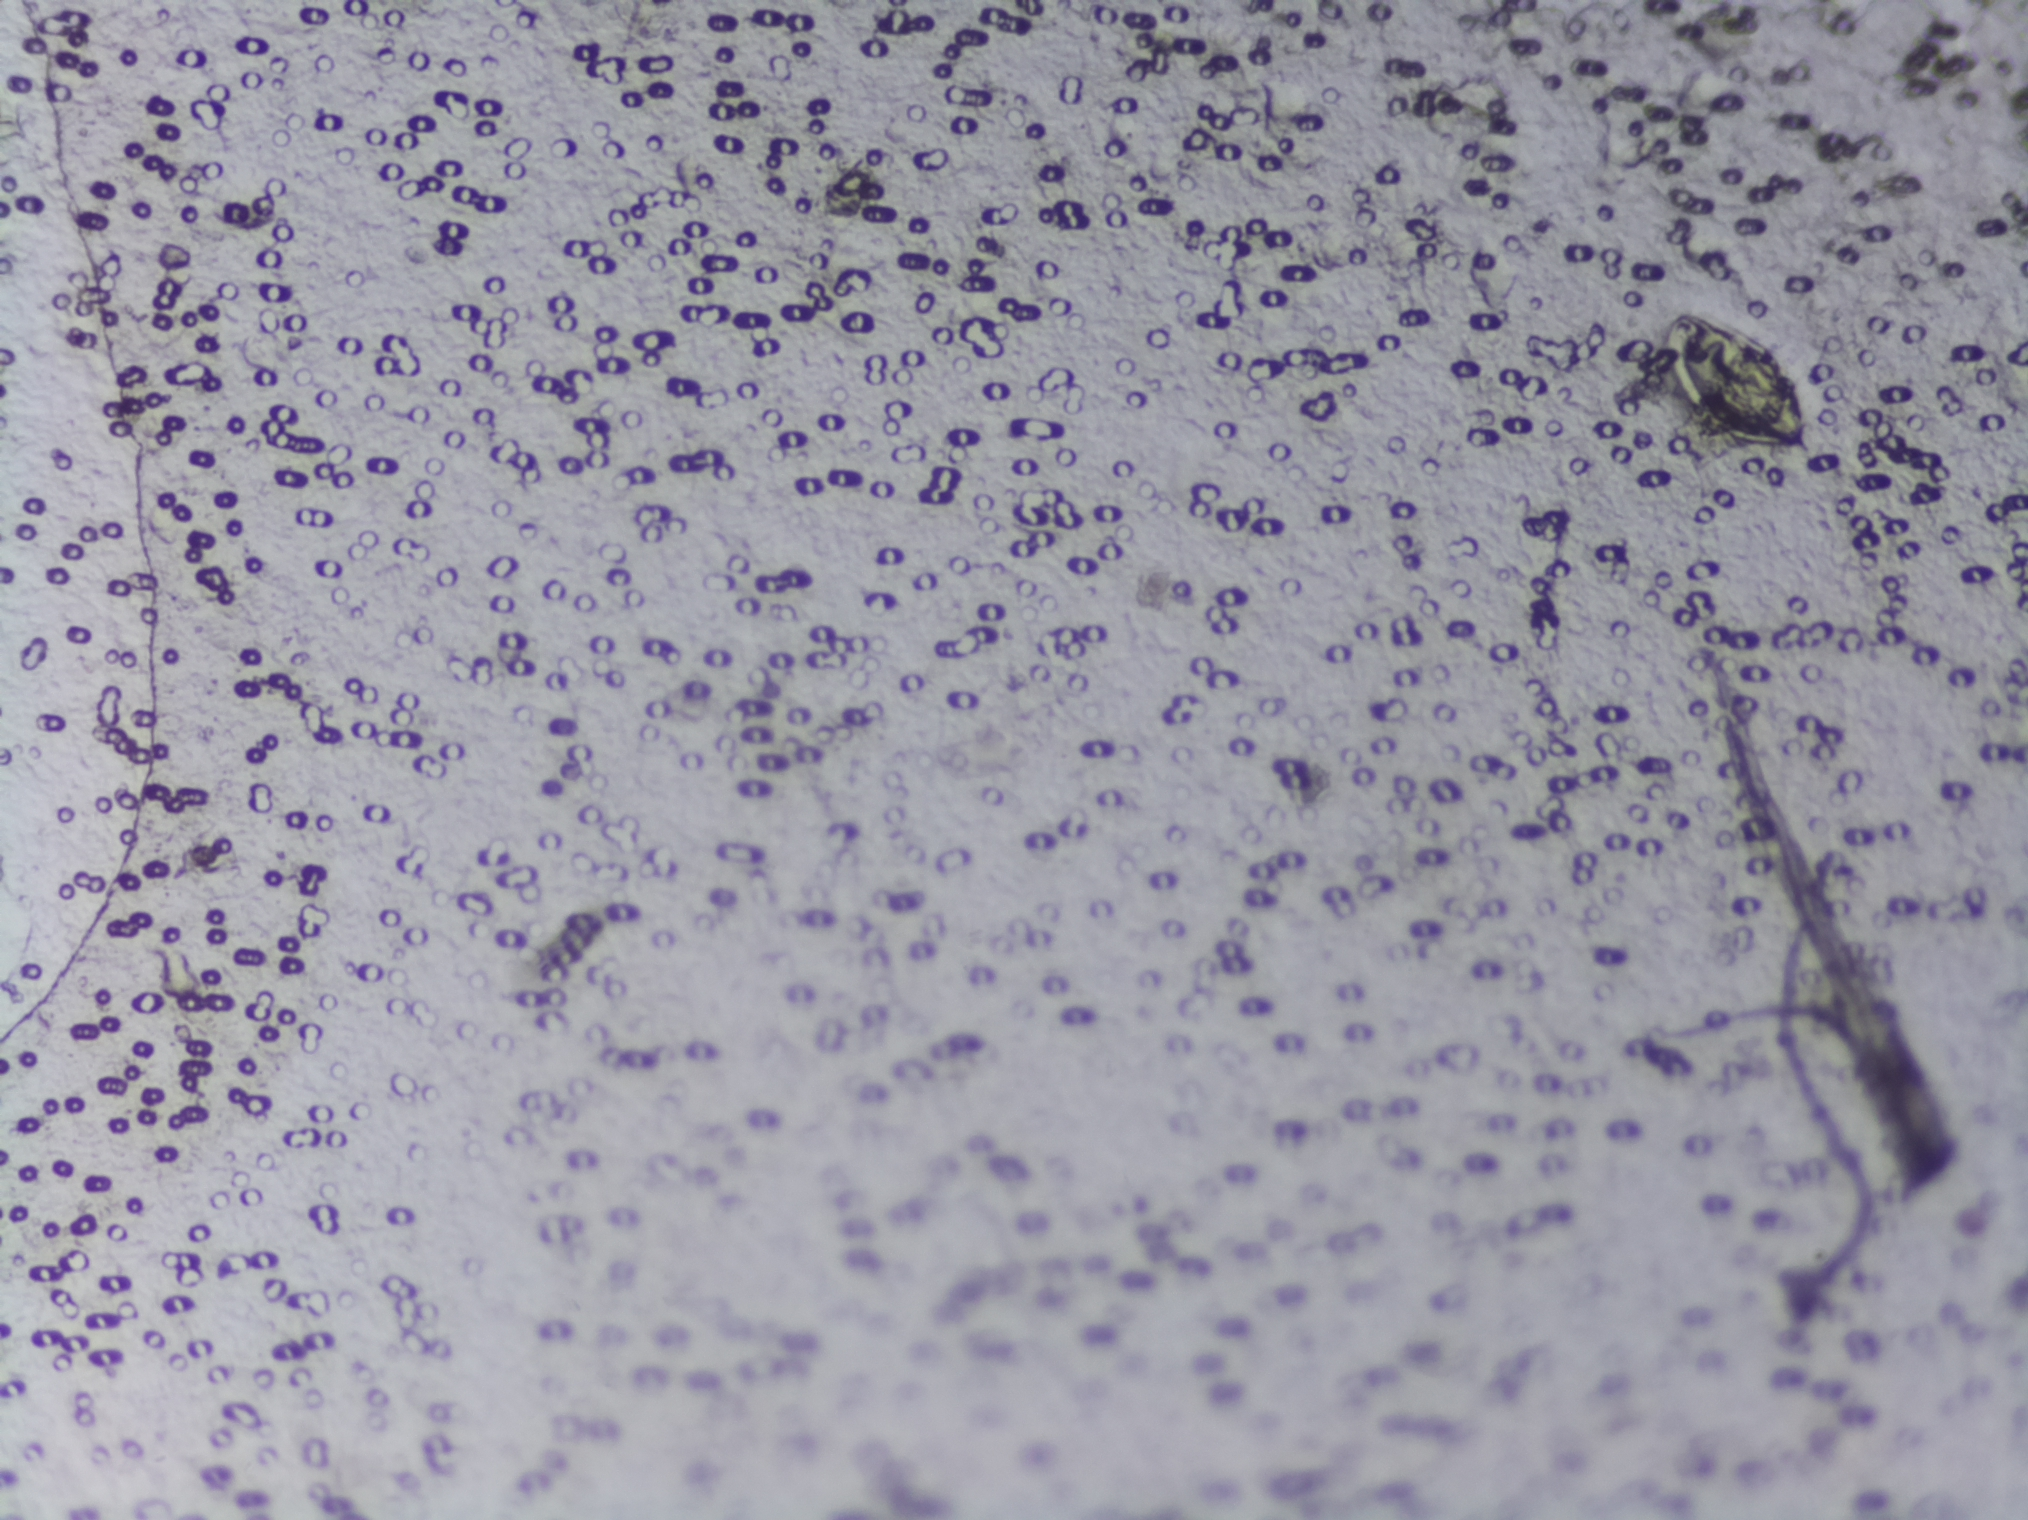
Photograph from an automated digital microscope: urine filter membrane, 4× objective.
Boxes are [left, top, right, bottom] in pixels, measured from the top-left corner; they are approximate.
Schistosoma eggs are outlined in one area of this image: [1663, 310, 1813, 457]. A single outlined area may contain several eggs.